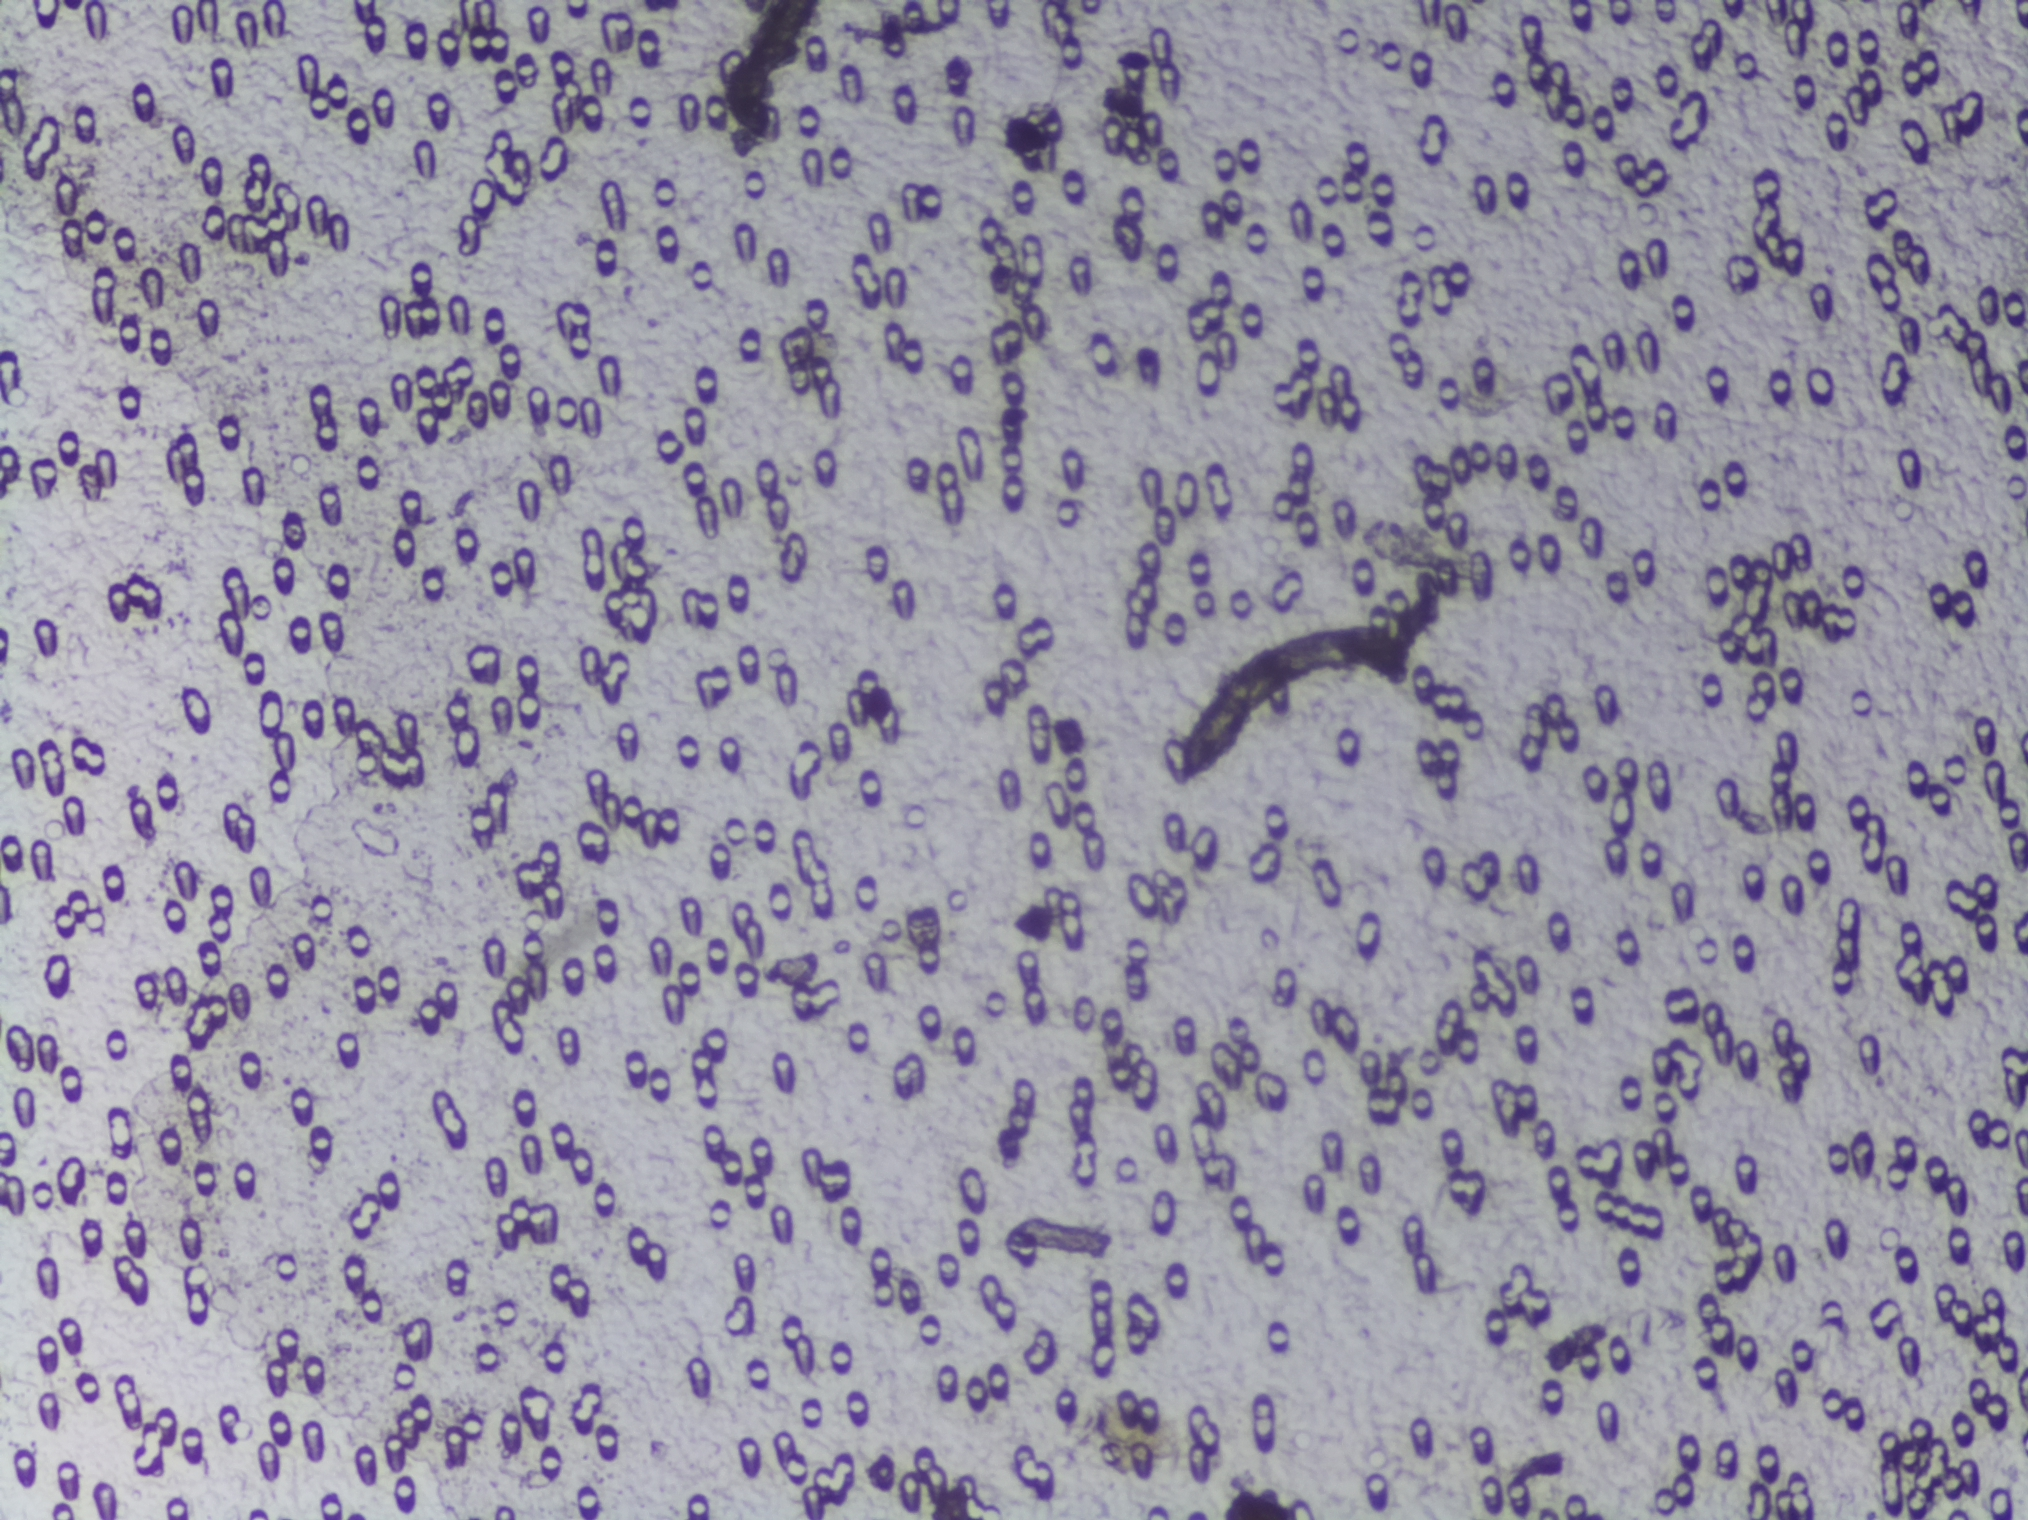
Urine filtration membrane under a 4× objective, photographed by an automated digital microscope.
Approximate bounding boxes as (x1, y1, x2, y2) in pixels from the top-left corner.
Schistosoma eggs: none outlined.